Urine filter membrane photographed through a 4× microscope objective. The field of view is about 1.5 mm × 1.1 mm.
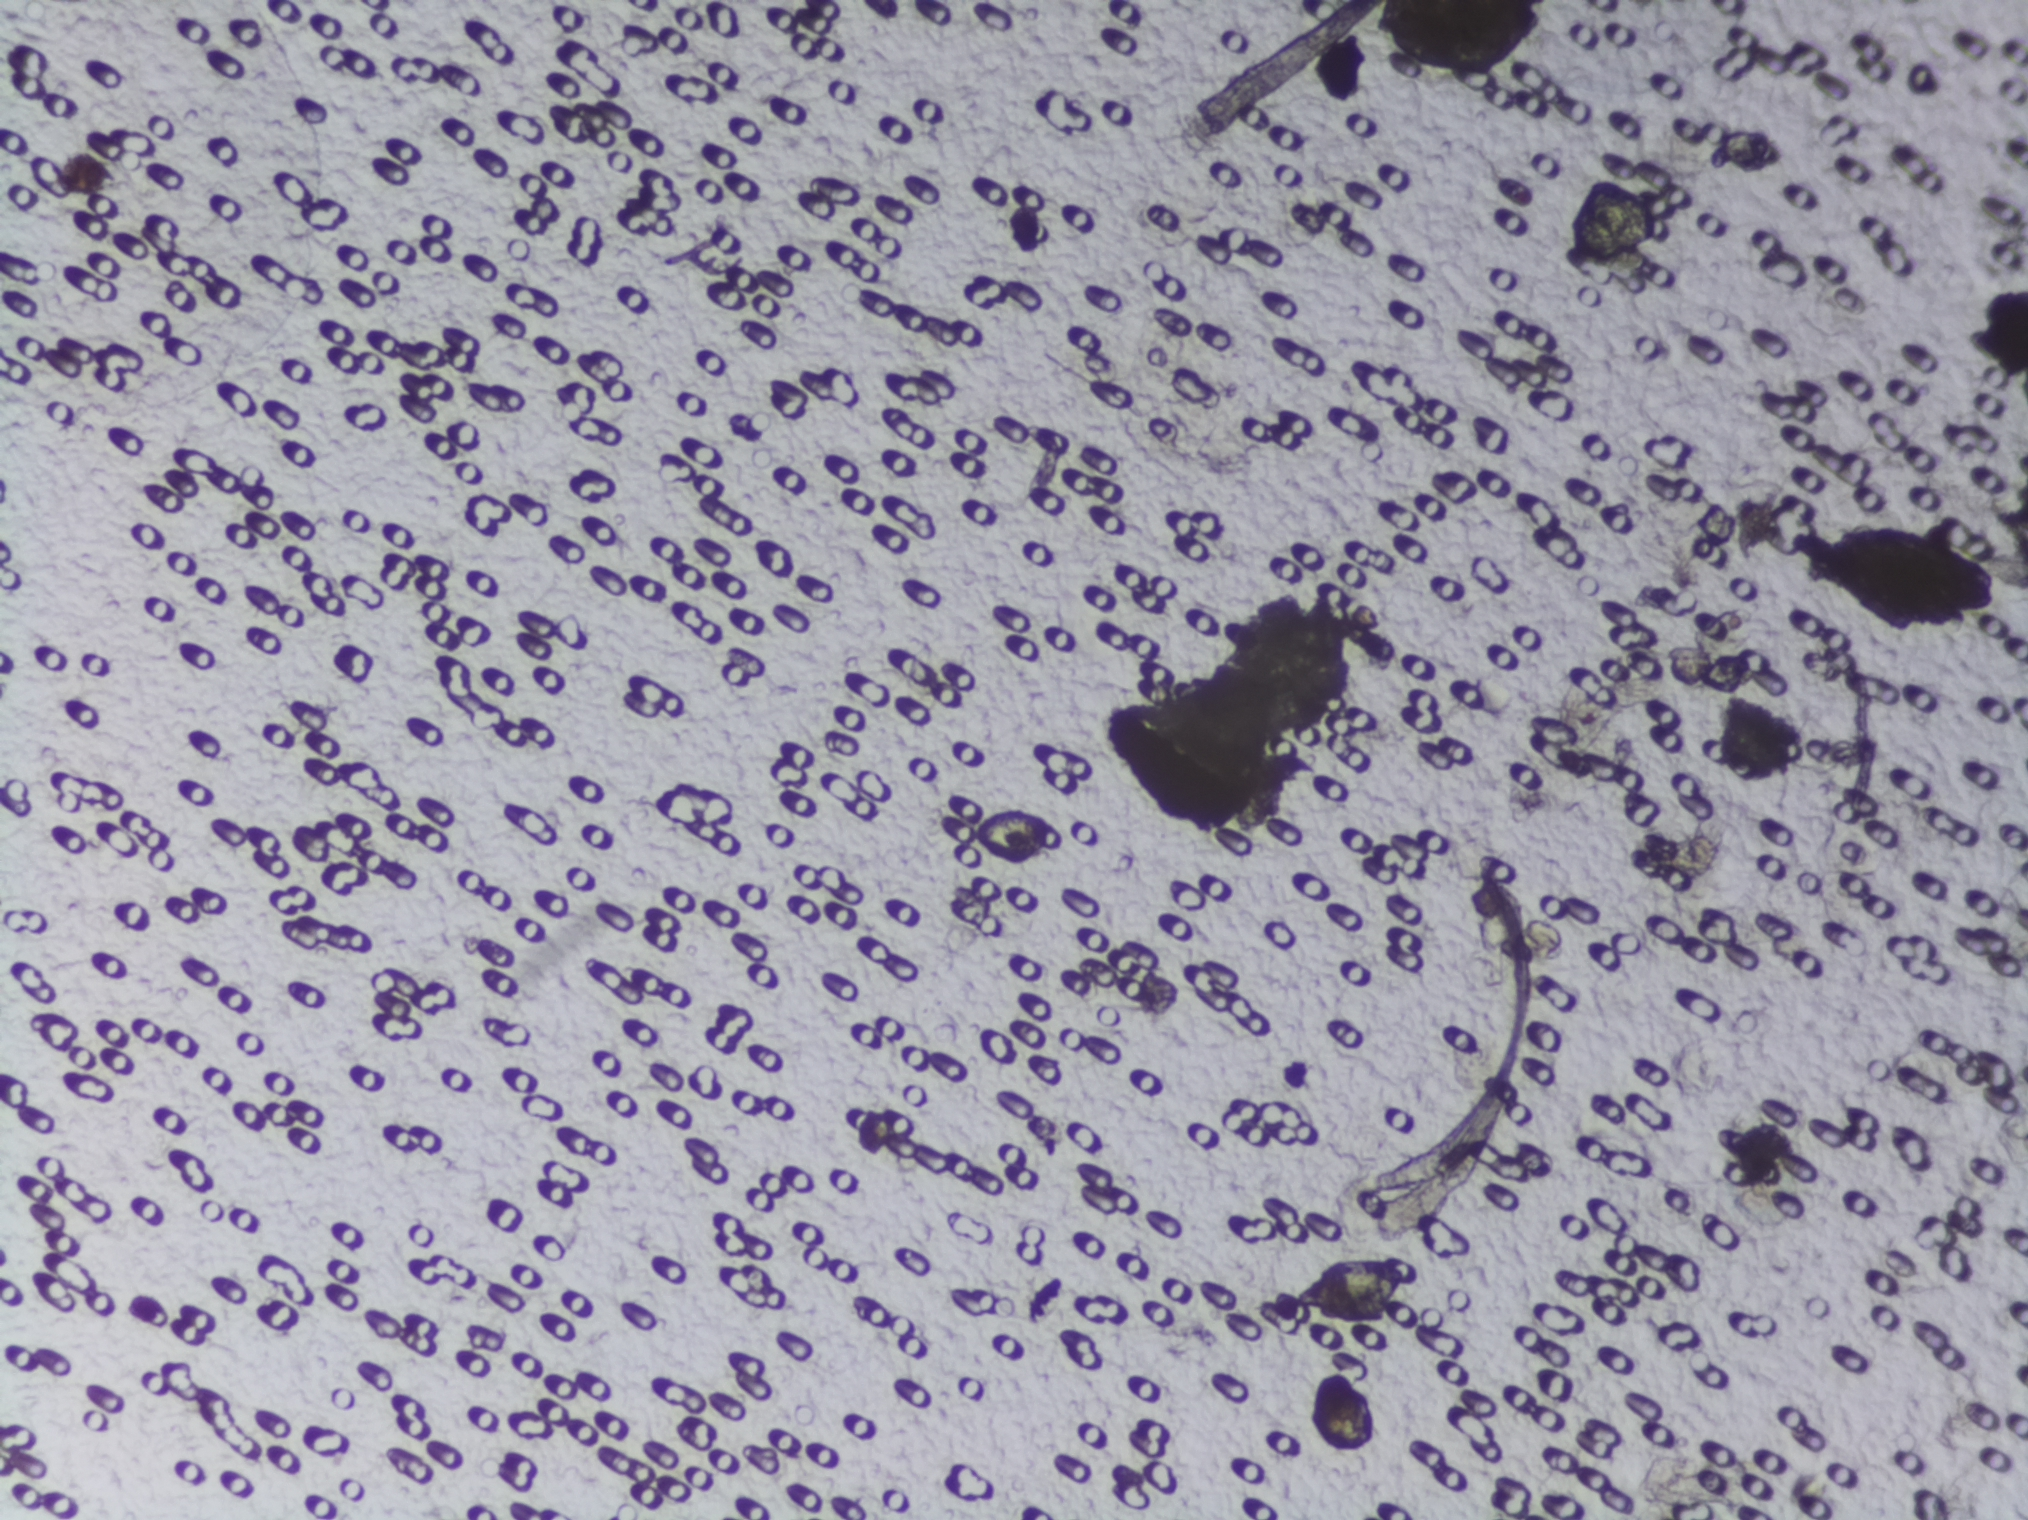
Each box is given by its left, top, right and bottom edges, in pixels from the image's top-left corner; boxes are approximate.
Areas outlined as Schistosoma eggs: (left=969, top=807, right=1055, bottom=866); (left=1285, top=1253, right=1406, bottom=1318); (left=1310, top=1367, right=1375, bottom=1454); (left=1560, top=181, right=1663, bottom=264); (left=1803, top=526, right=1996, bottom=619). A single outlined area may contain several eggs. Any one outlined egg may, rarely, be S. mansoni rather than S. haematobium.